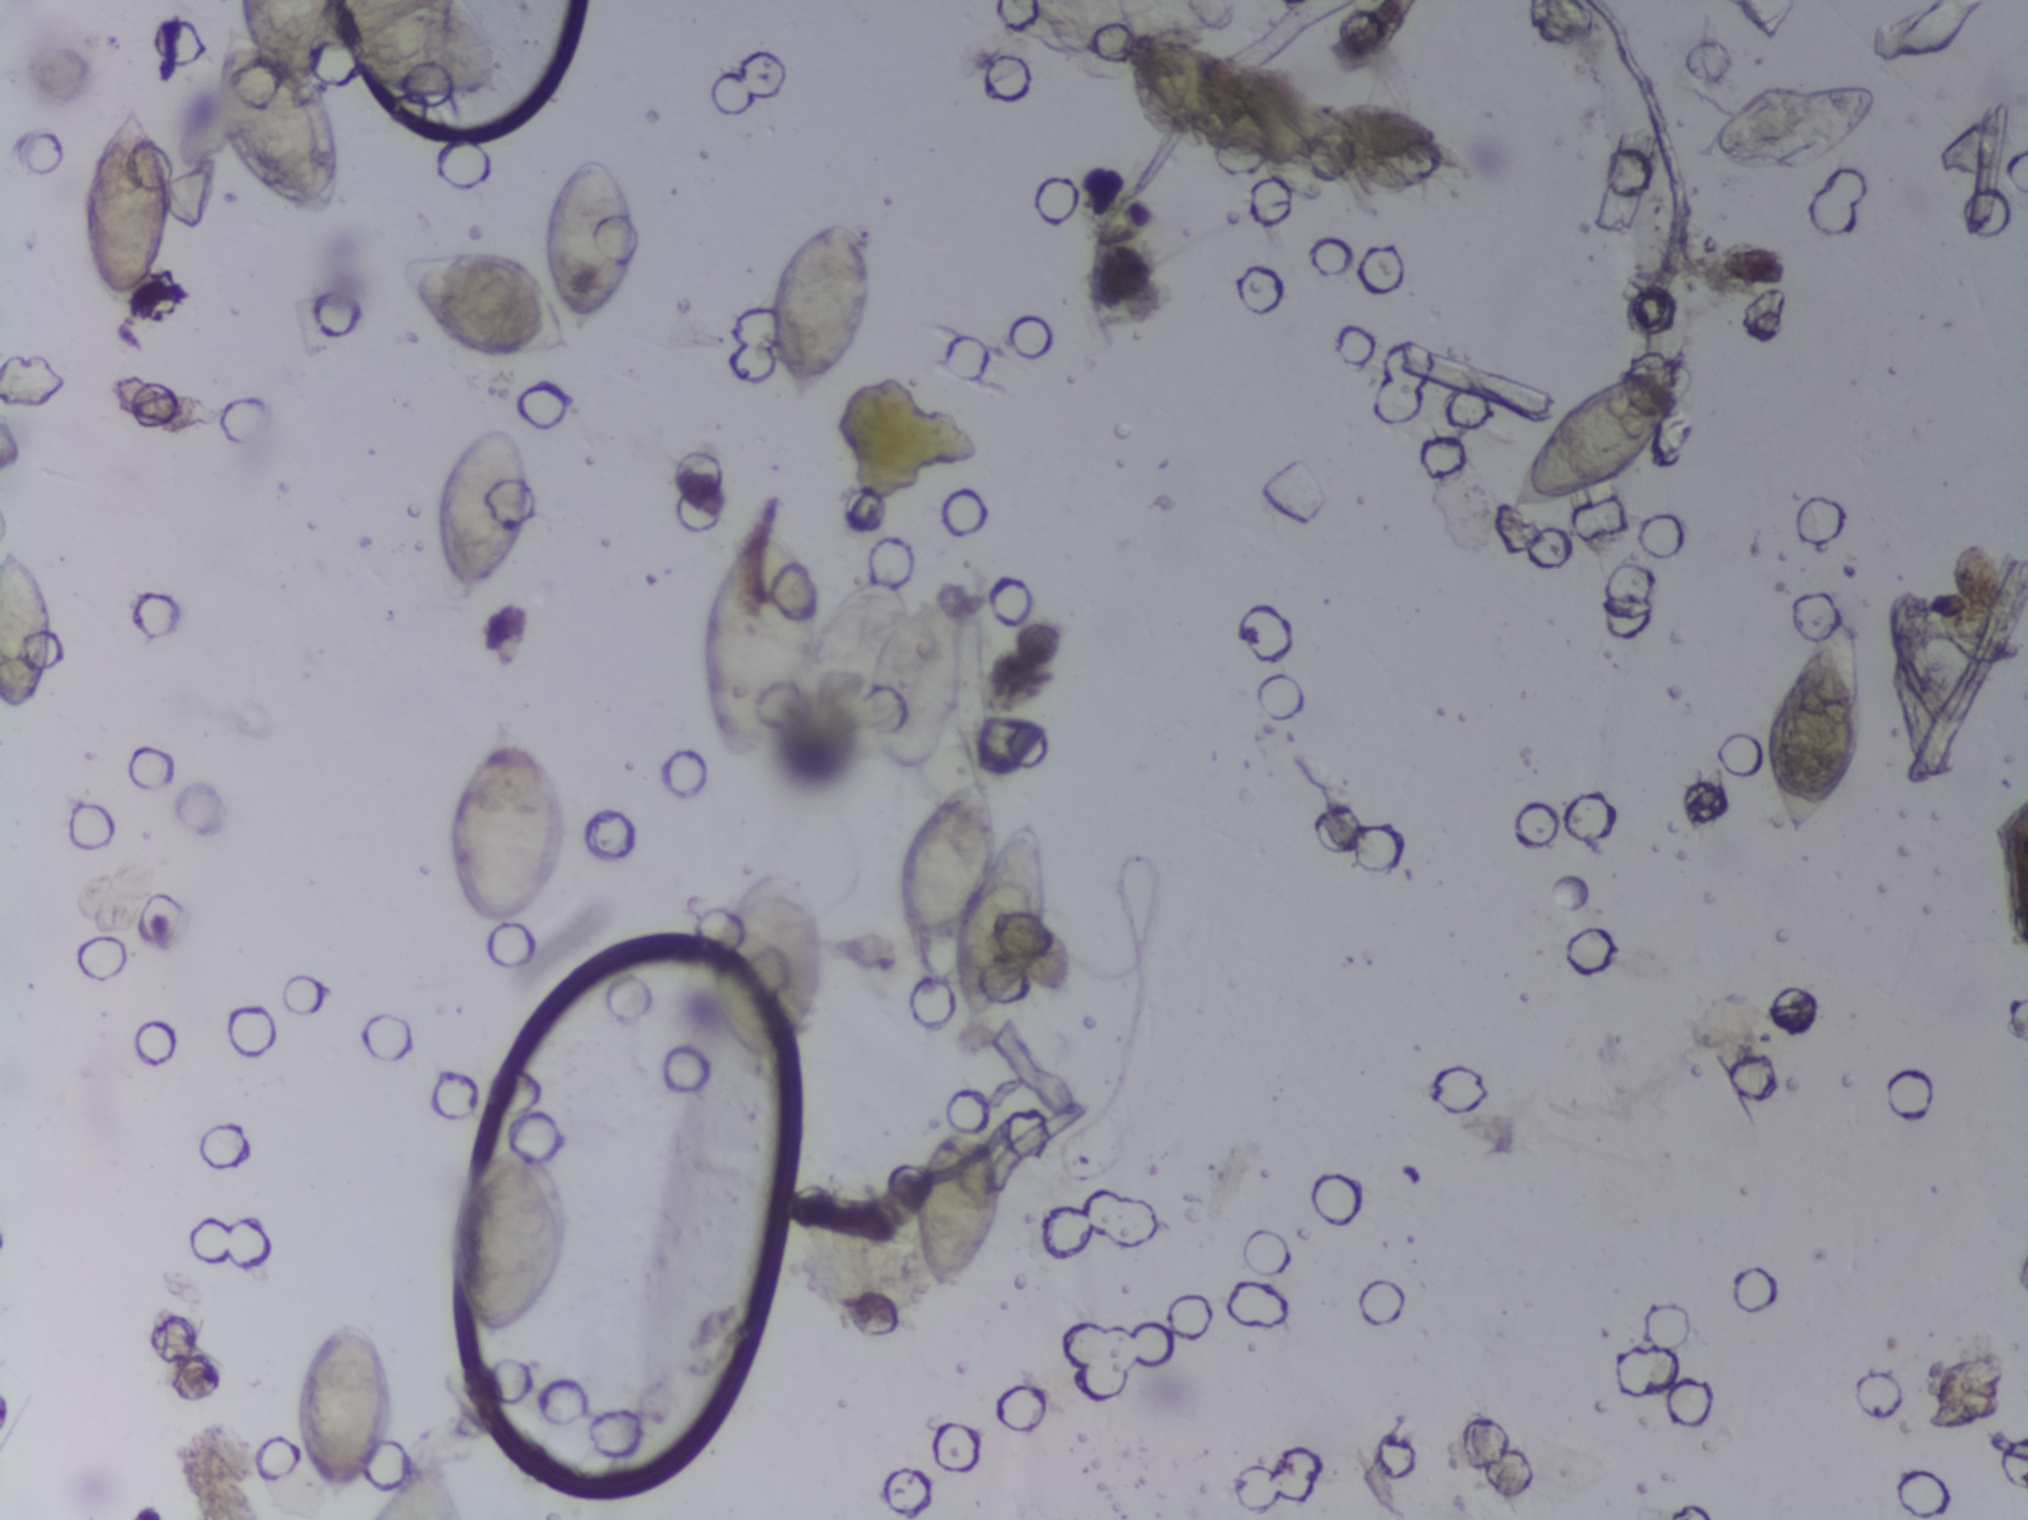
One field of view of a urine filter membrane, 4× objective, 2028 × 1520 pixels.
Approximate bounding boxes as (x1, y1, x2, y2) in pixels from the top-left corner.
Findings: 17 areas outlined as Schistosoma eggs. Locations: (0, 544, 56, 717) (reaching the left edge of the frame); (75, 98, 178, 309); (211, 0, 503, 222) (reaching the top edge of the frame); (288, 1315, 399, 1509); (368, 1440, 471, 1519) (reaching the bottom edge of the frame); (396, 151, 638, 360); (429, 421, 533, 608); (436, 713, 569, 932); (444, 1127, 573, 1346); (698, 513, 967, 773) (eggs clustered together); (710, 853, 825, 1078); (764, 212, 871, 407); (900, 773, 1052, 1034); (908, 1107, 1007, 1298); (1506, 363, 1687, 518); (1691, 78, 1877, 177); (1765, 612, 1865, 846). An outlined area can hold more than one egg.